Urine filter membrane photographed through a 4× microscope objective. Field of view: about 1.5 mm wide and 1.1 mm high.
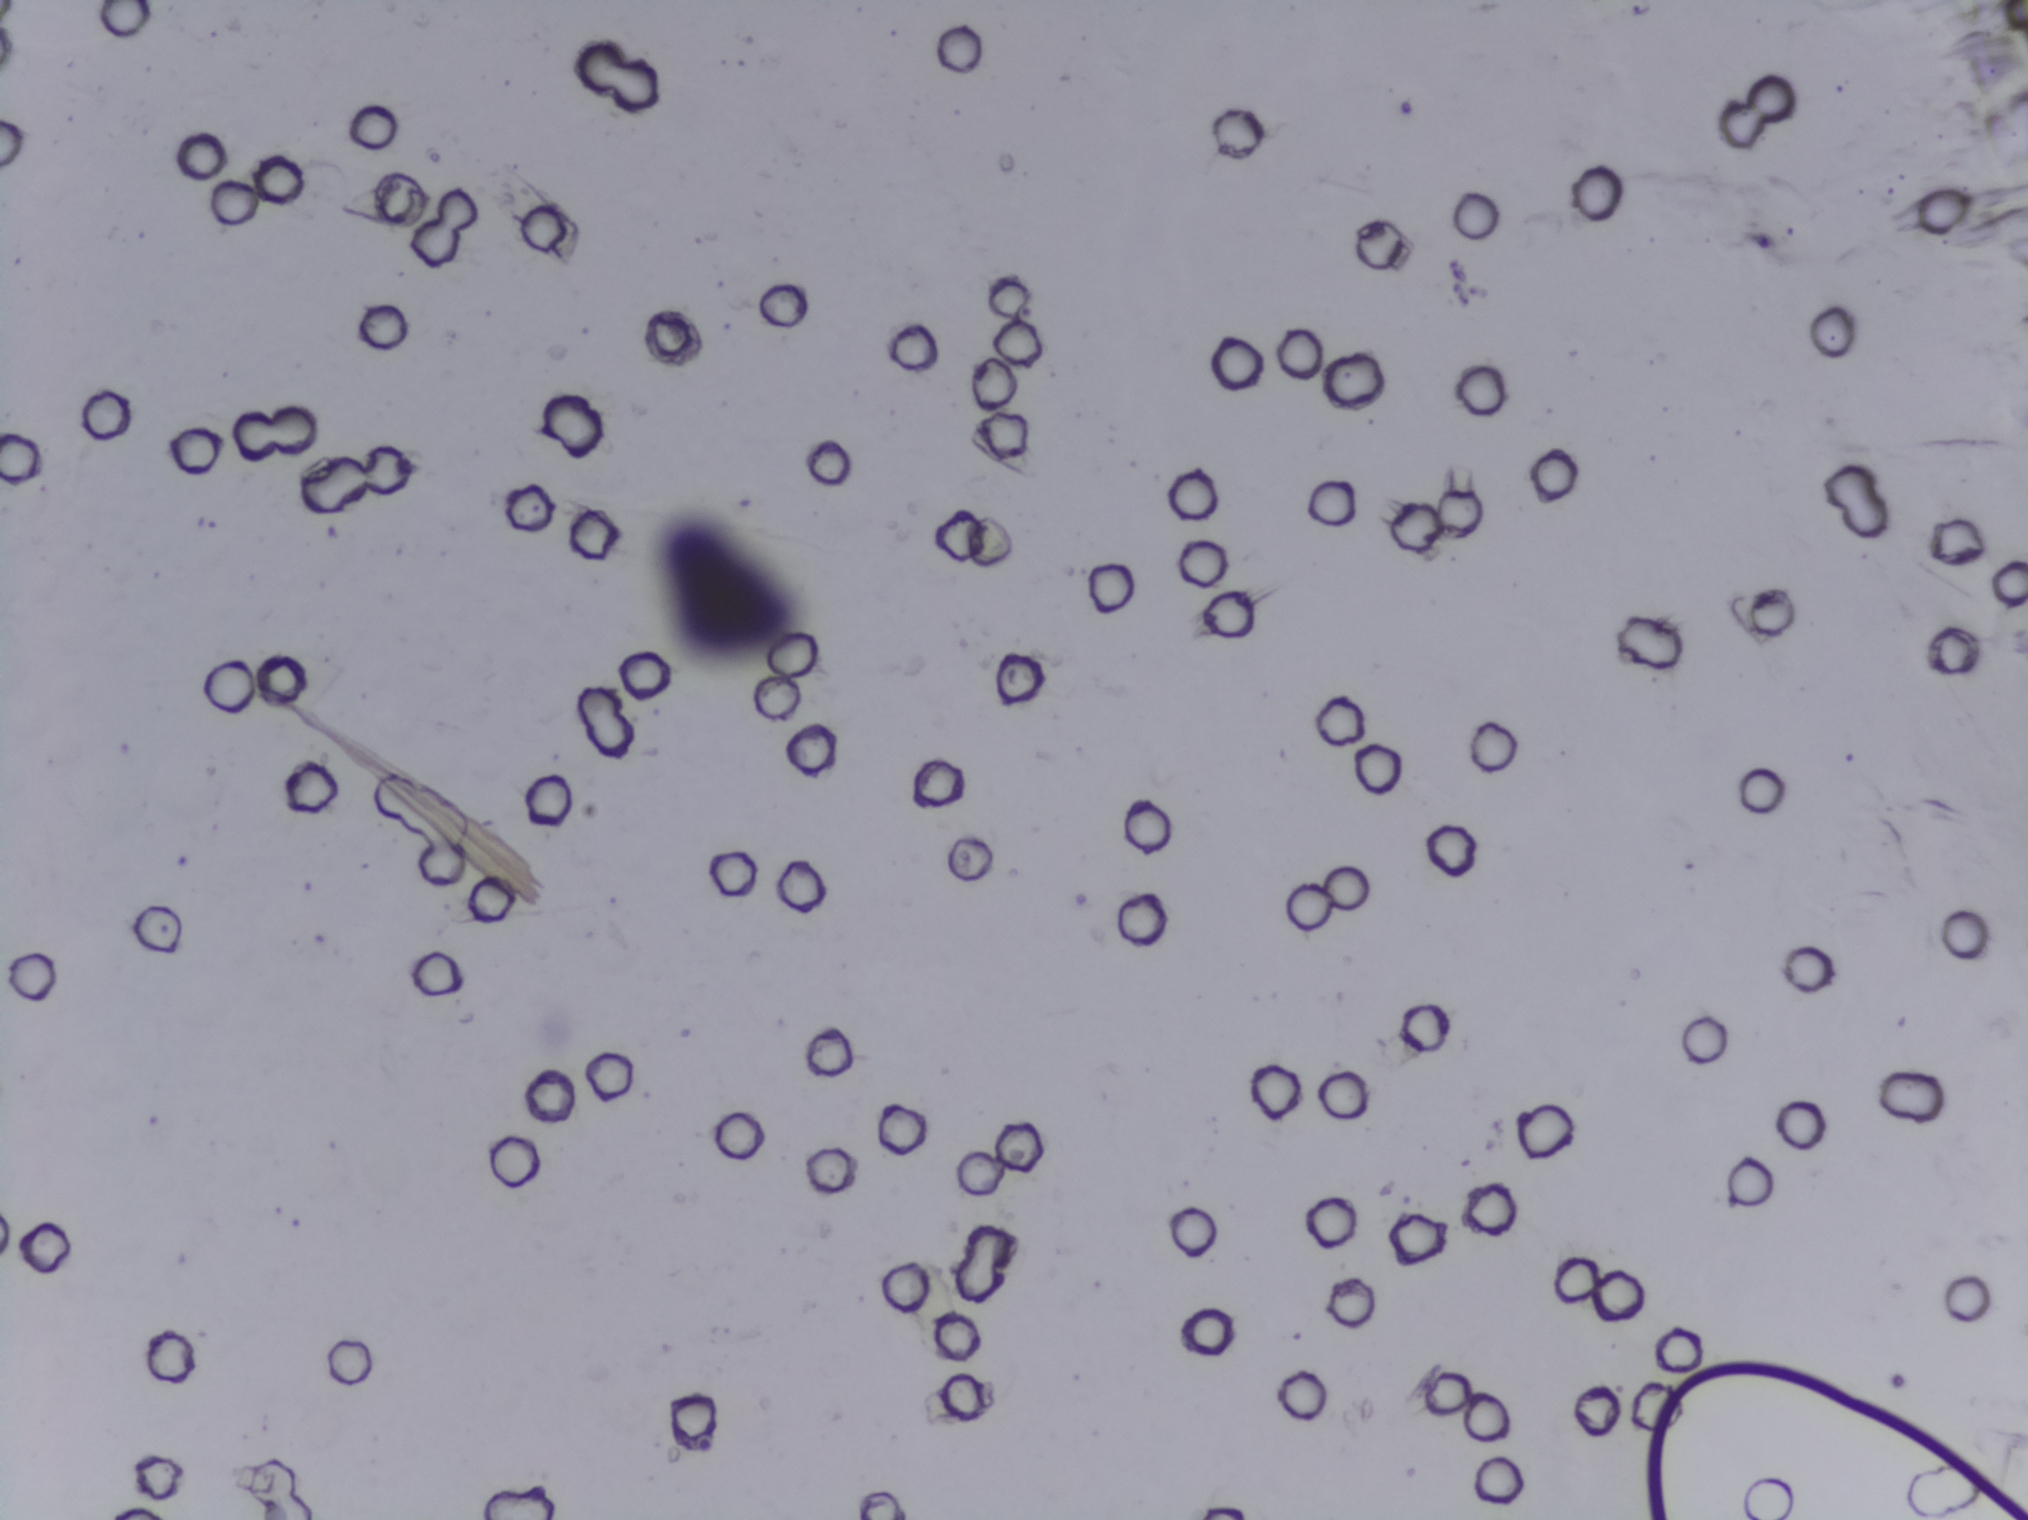
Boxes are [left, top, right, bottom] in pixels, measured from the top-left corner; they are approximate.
The expert annotation marks no Schistosoma egg in this field of view.